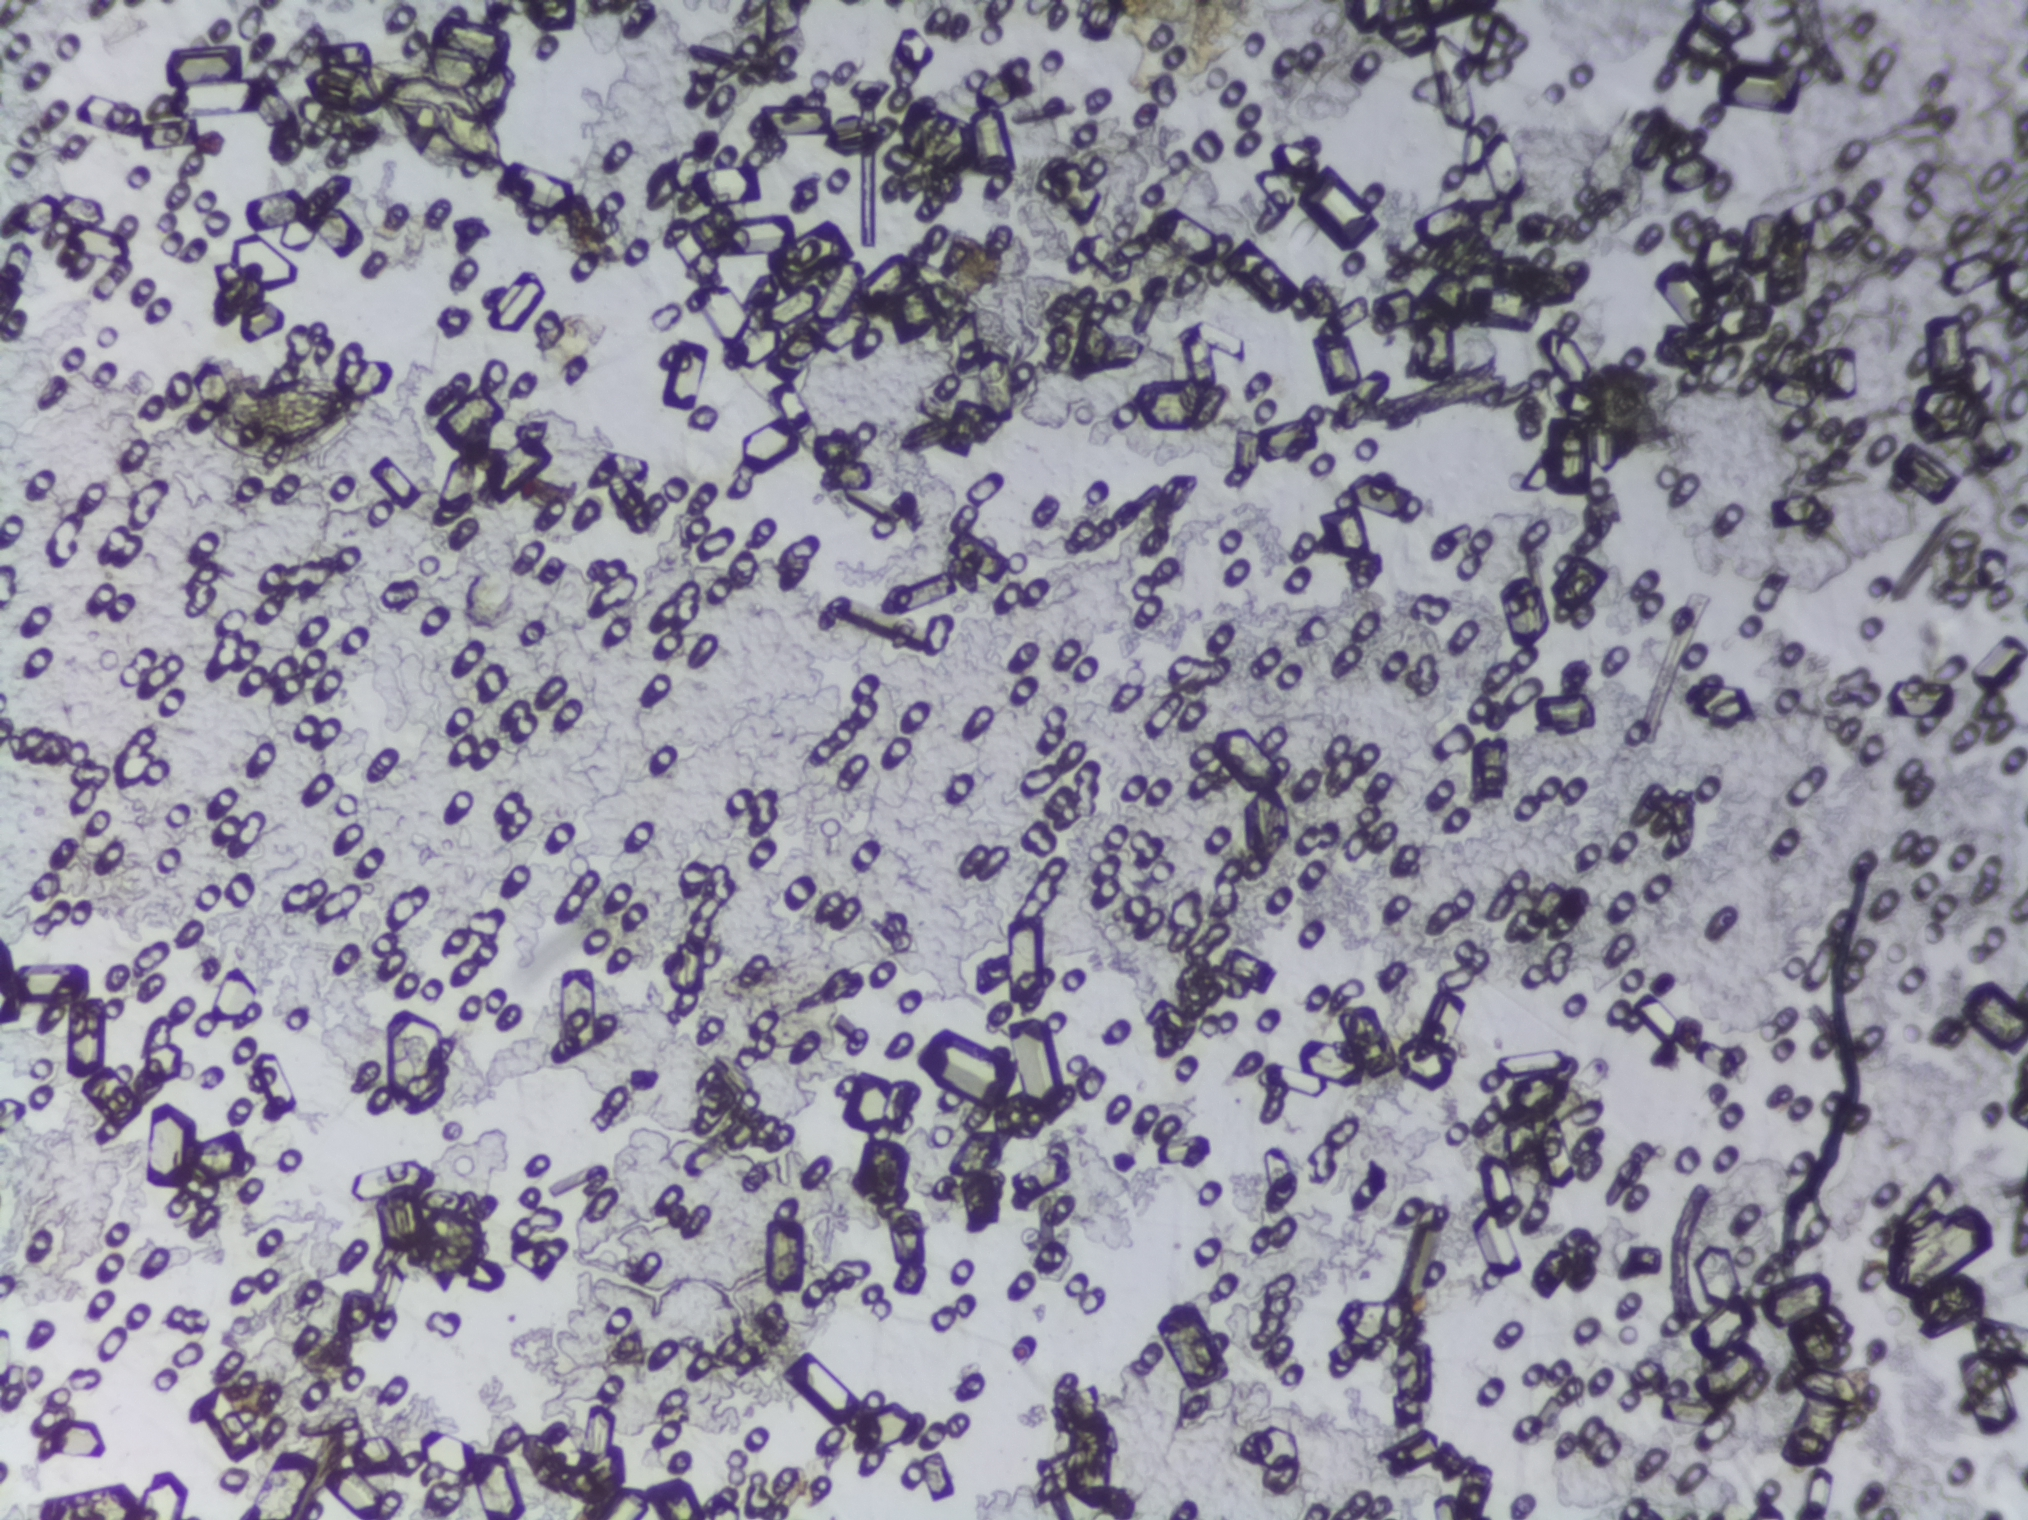
Urine filter membrane photographed through a 4× microscope objective.
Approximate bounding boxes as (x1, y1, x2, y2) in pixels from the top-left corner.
Schistosoma eggs are outlined in three areas of this image, listed from left to right: (190, 370, 370, 462); (364, 56, 526, 179); (419, 1187, 490, 1296). An outlined area can hold more than one egg.